Photomicrograph of a urine filtration membrane, 4× objective. The image covers about 1.5 × 1.1 mm of the membrane.
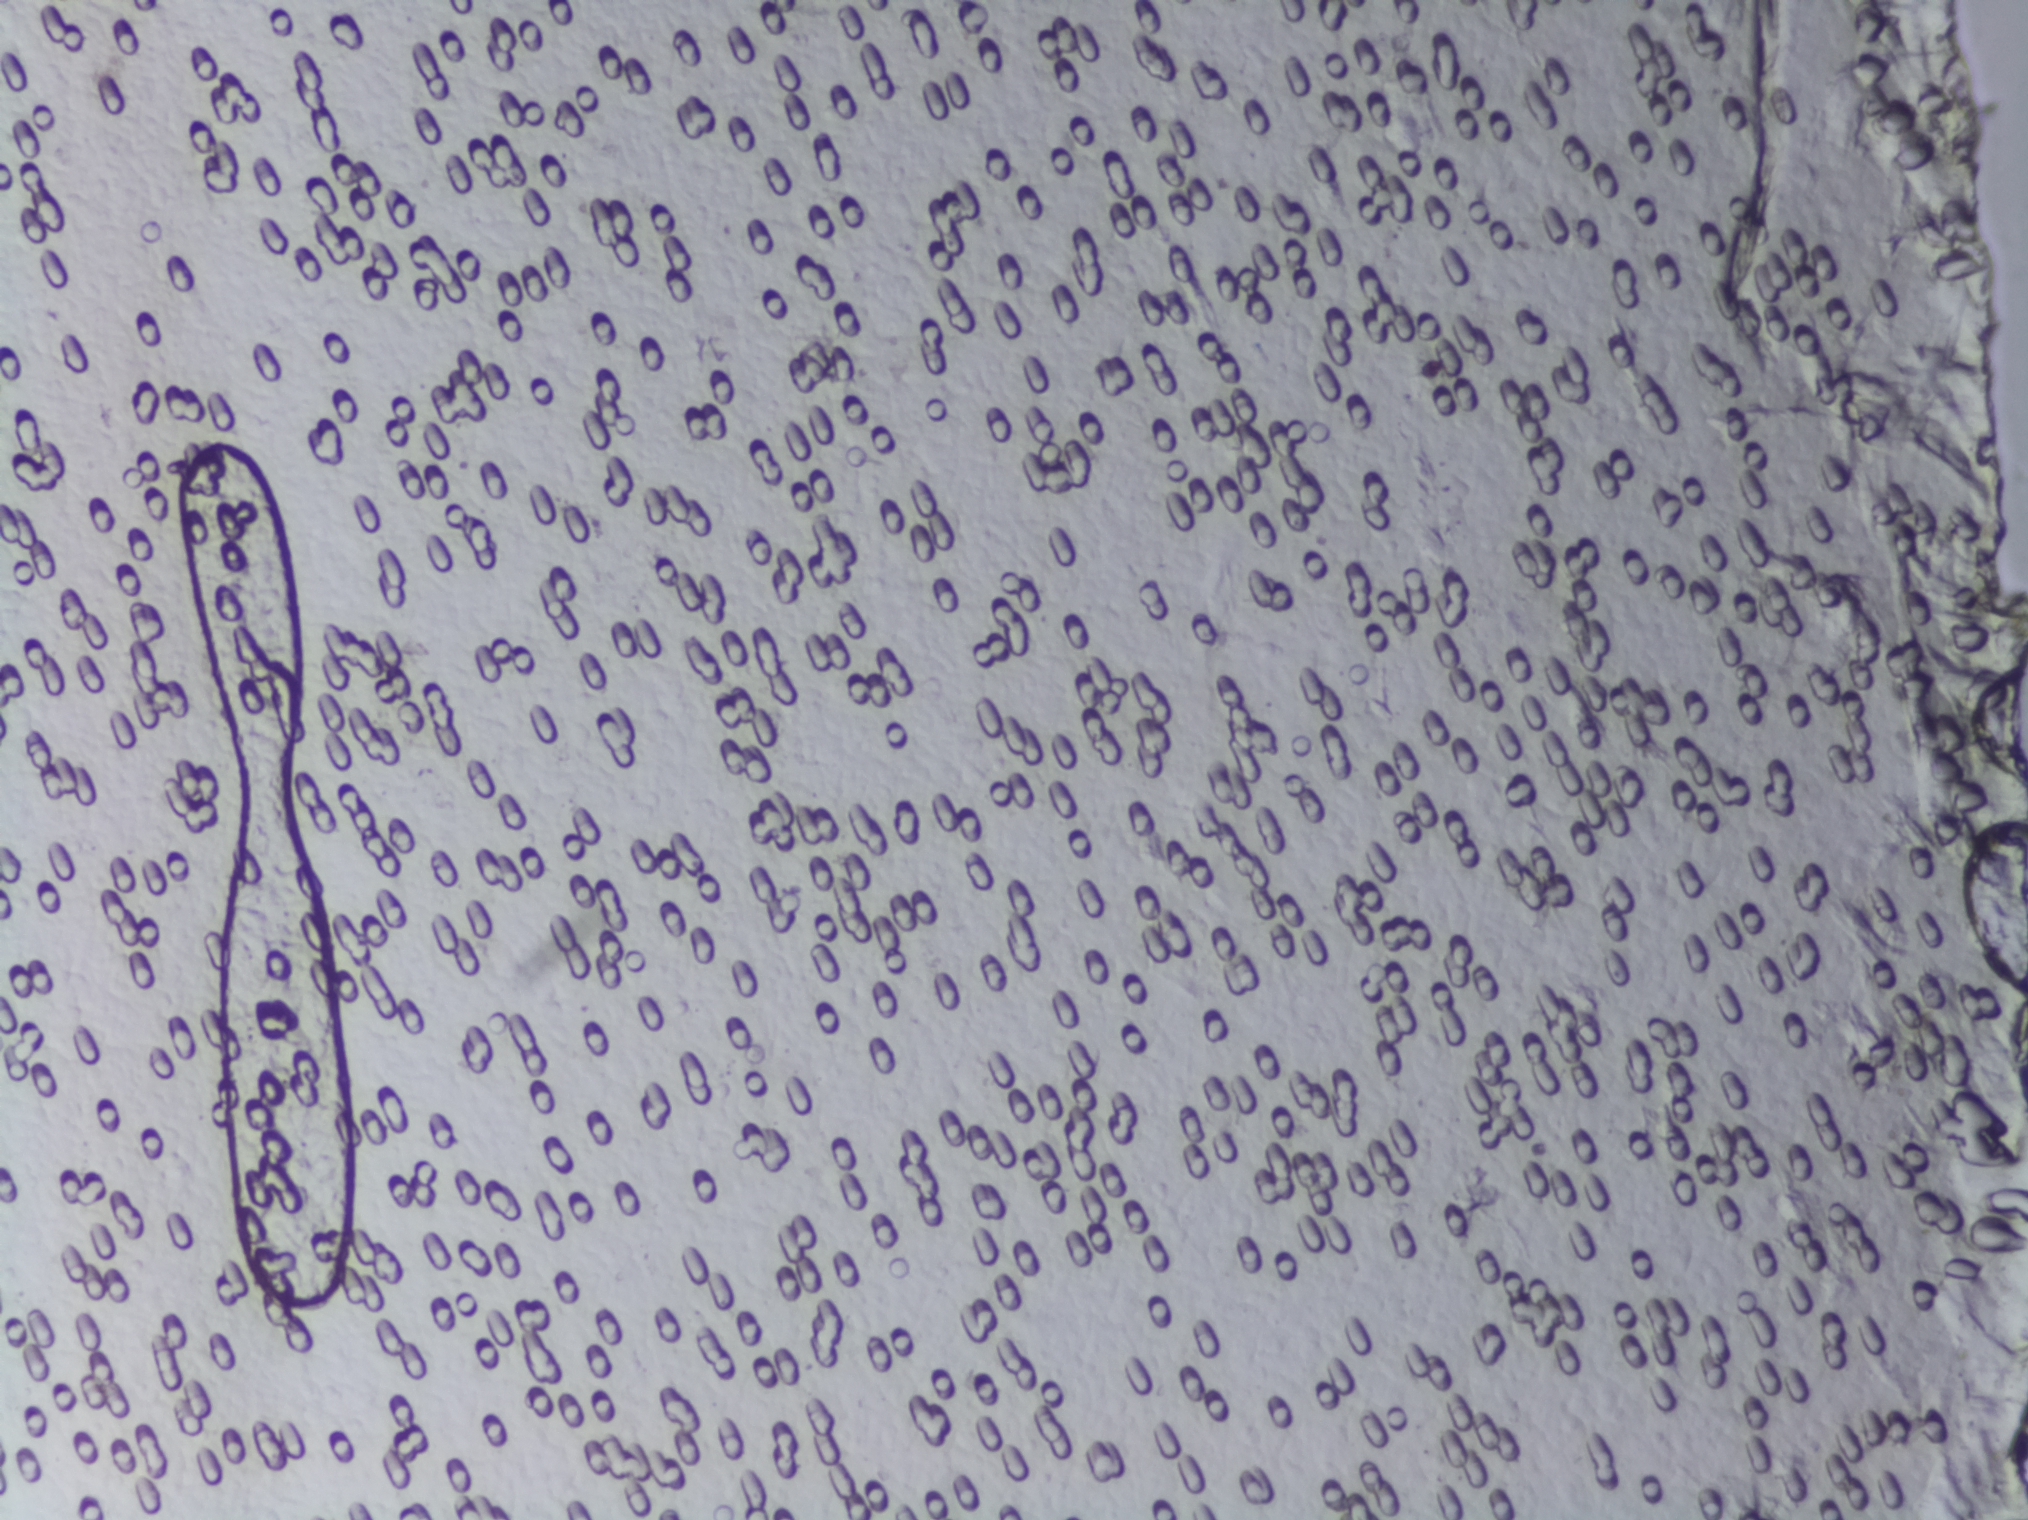
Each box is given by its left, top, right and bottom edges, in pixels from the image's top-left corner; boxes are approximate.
The expert annotation marks no Schistosoma egg in this field of view.